Urine filtration membrane under a 4× objective, photographed by an automated digital microscope.
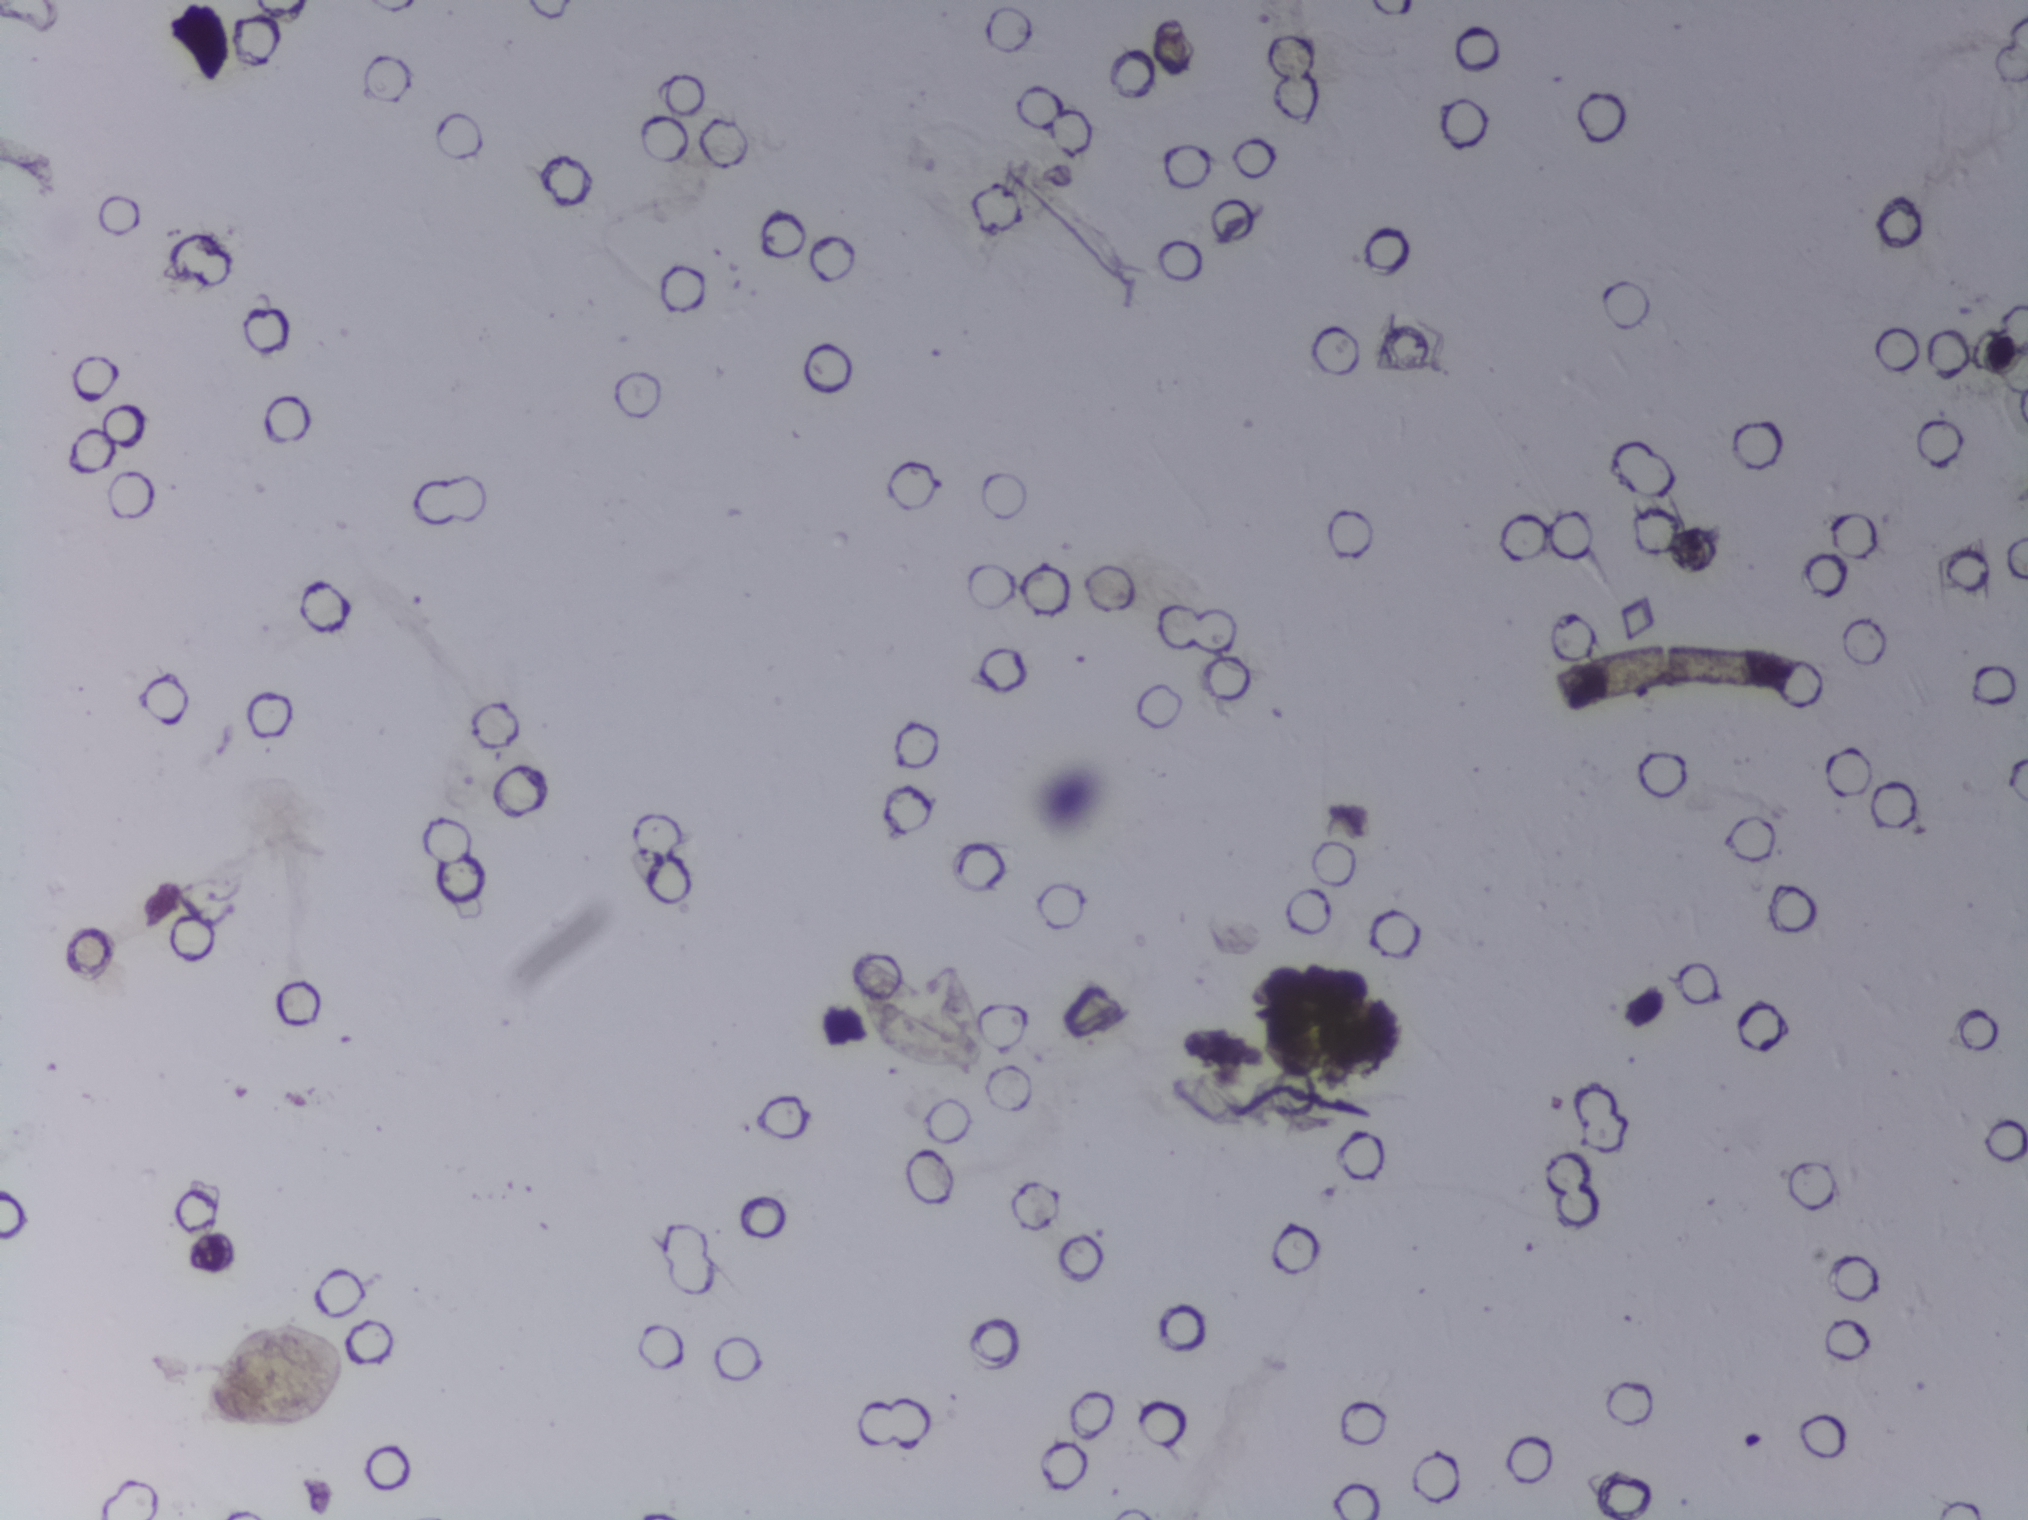
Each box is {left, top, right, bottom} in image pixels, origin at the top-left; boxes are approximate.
Areas outlined as Schistosoma eggs: {194, 1324, 345, 1424}; {852, 952, 989, 1077}. Marked pixels, not the boxes around them: about 0.7% of the image. A single outlined area may contain several eggs.